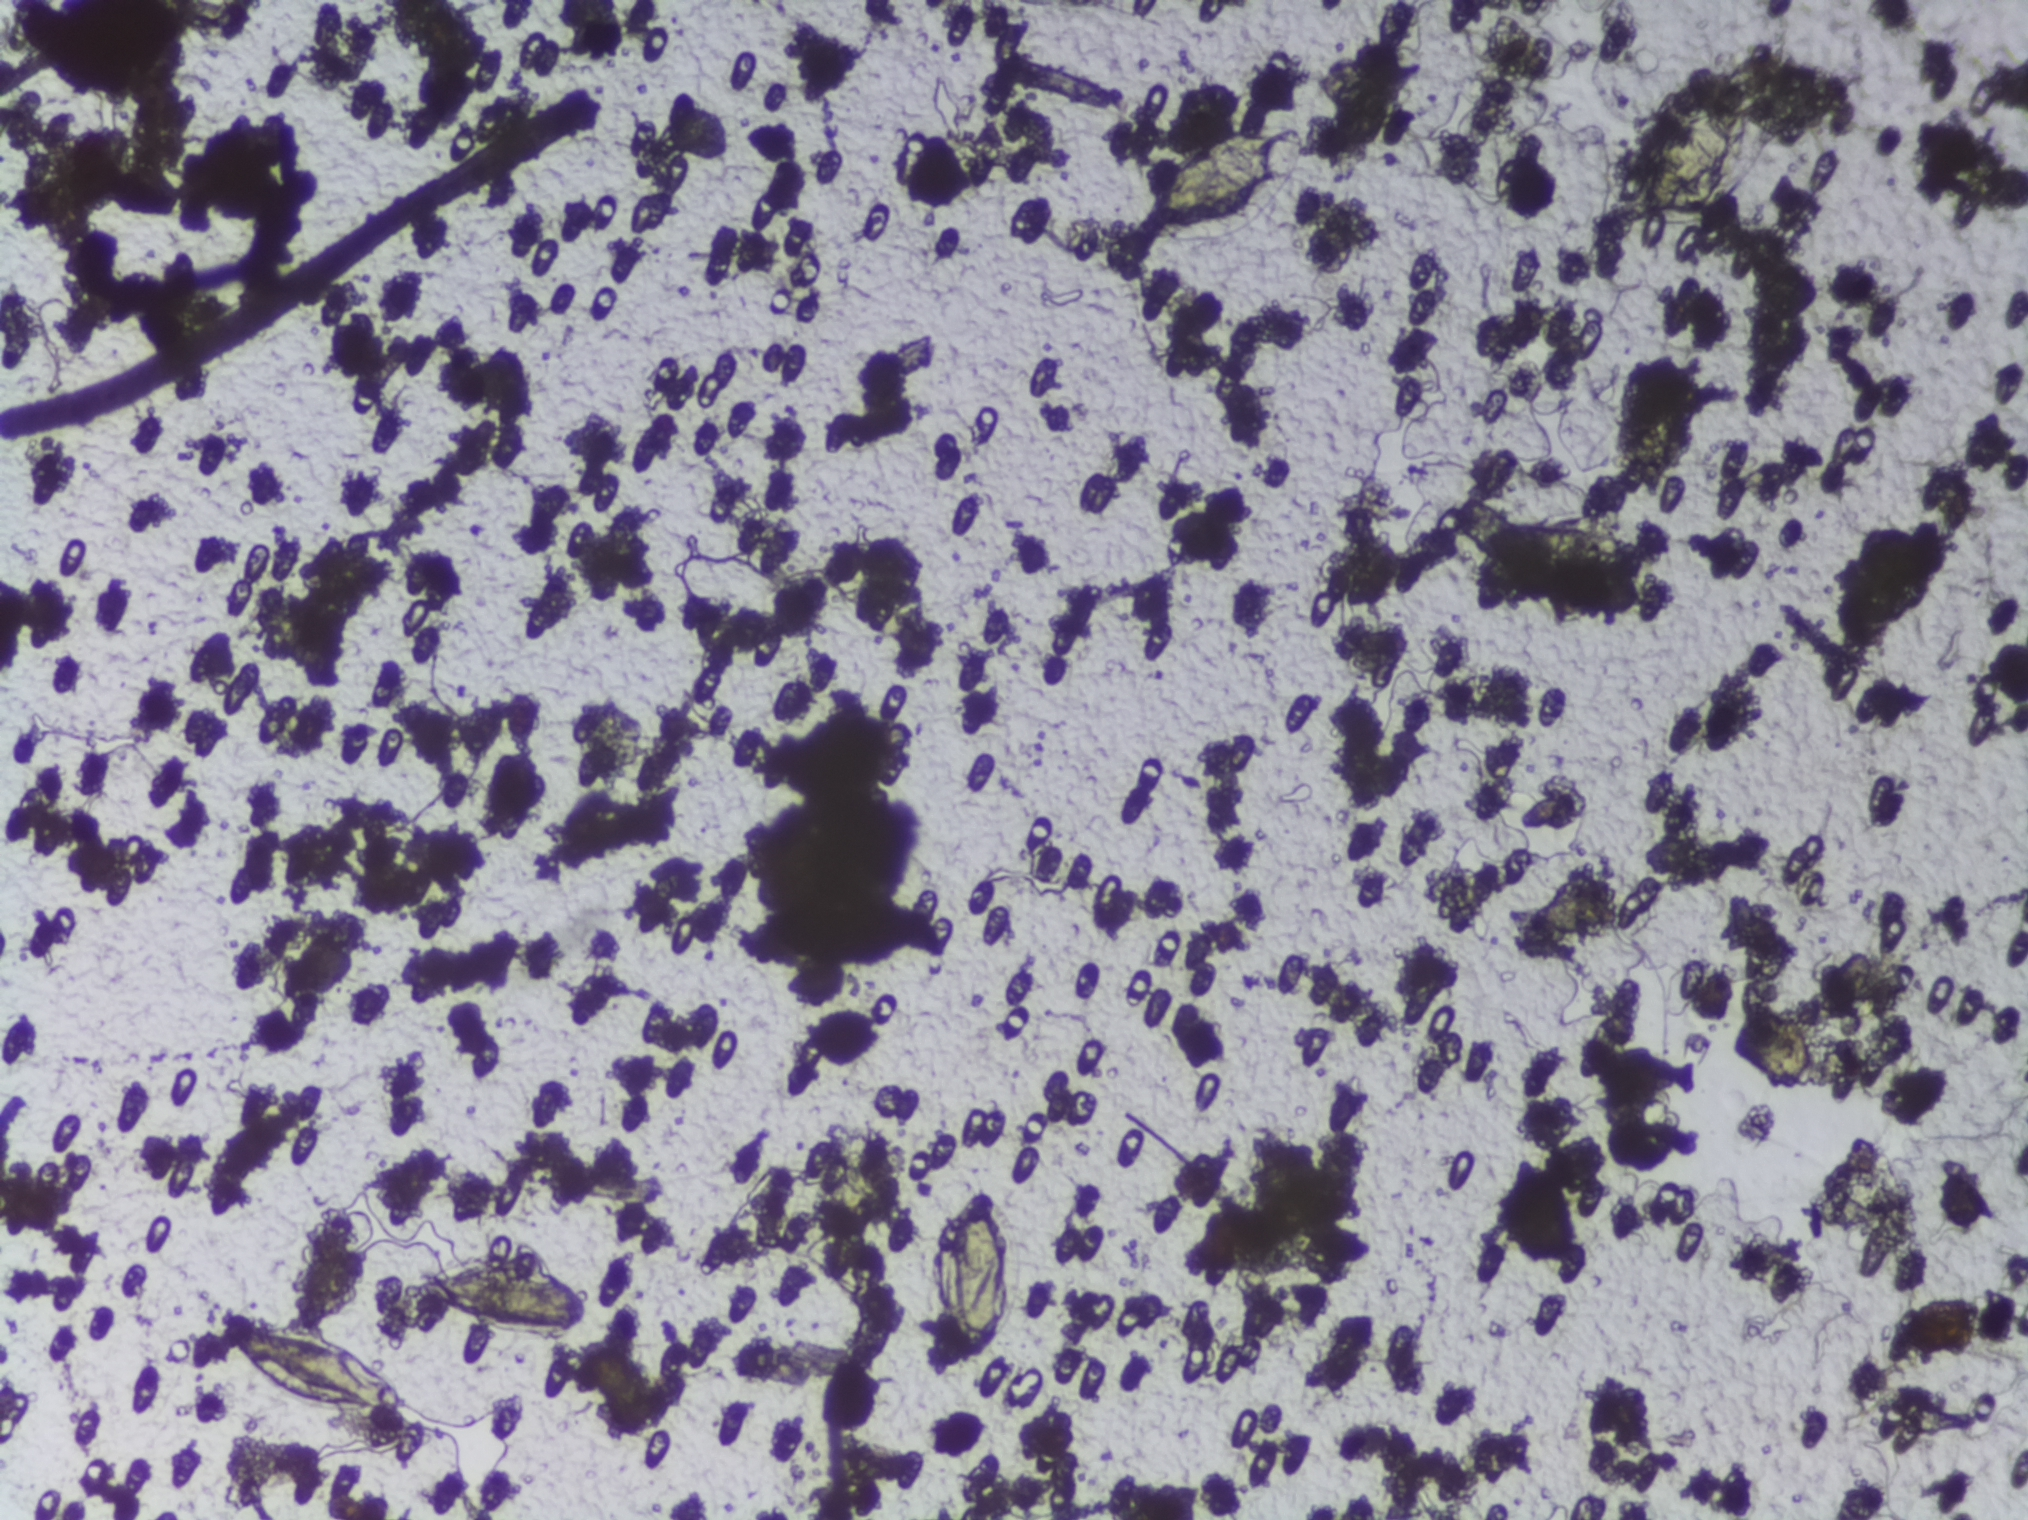
Urine filter membrane photographed through a 4× microscope objective. The image covers about 1.5 × 1.1 mm of the membrane.
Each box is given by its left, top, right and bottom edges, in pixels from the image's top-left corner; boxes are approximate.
Schistosoma eggs are outlined in six areas of this image, listed from left to right: (left=211, top=1317, right=414, bottom=1417); (left=409, top=1249, right=591, bottom=1336); (left=930, top=1188, right=1026, bottom=1359); (left=1127, top=124, right=1305, bottom=238); (left=1610, top=89, right=1766, bottom=225); (left=1616, top=355, right=1680, bottom=498). A single outlined area may contain several eggs.